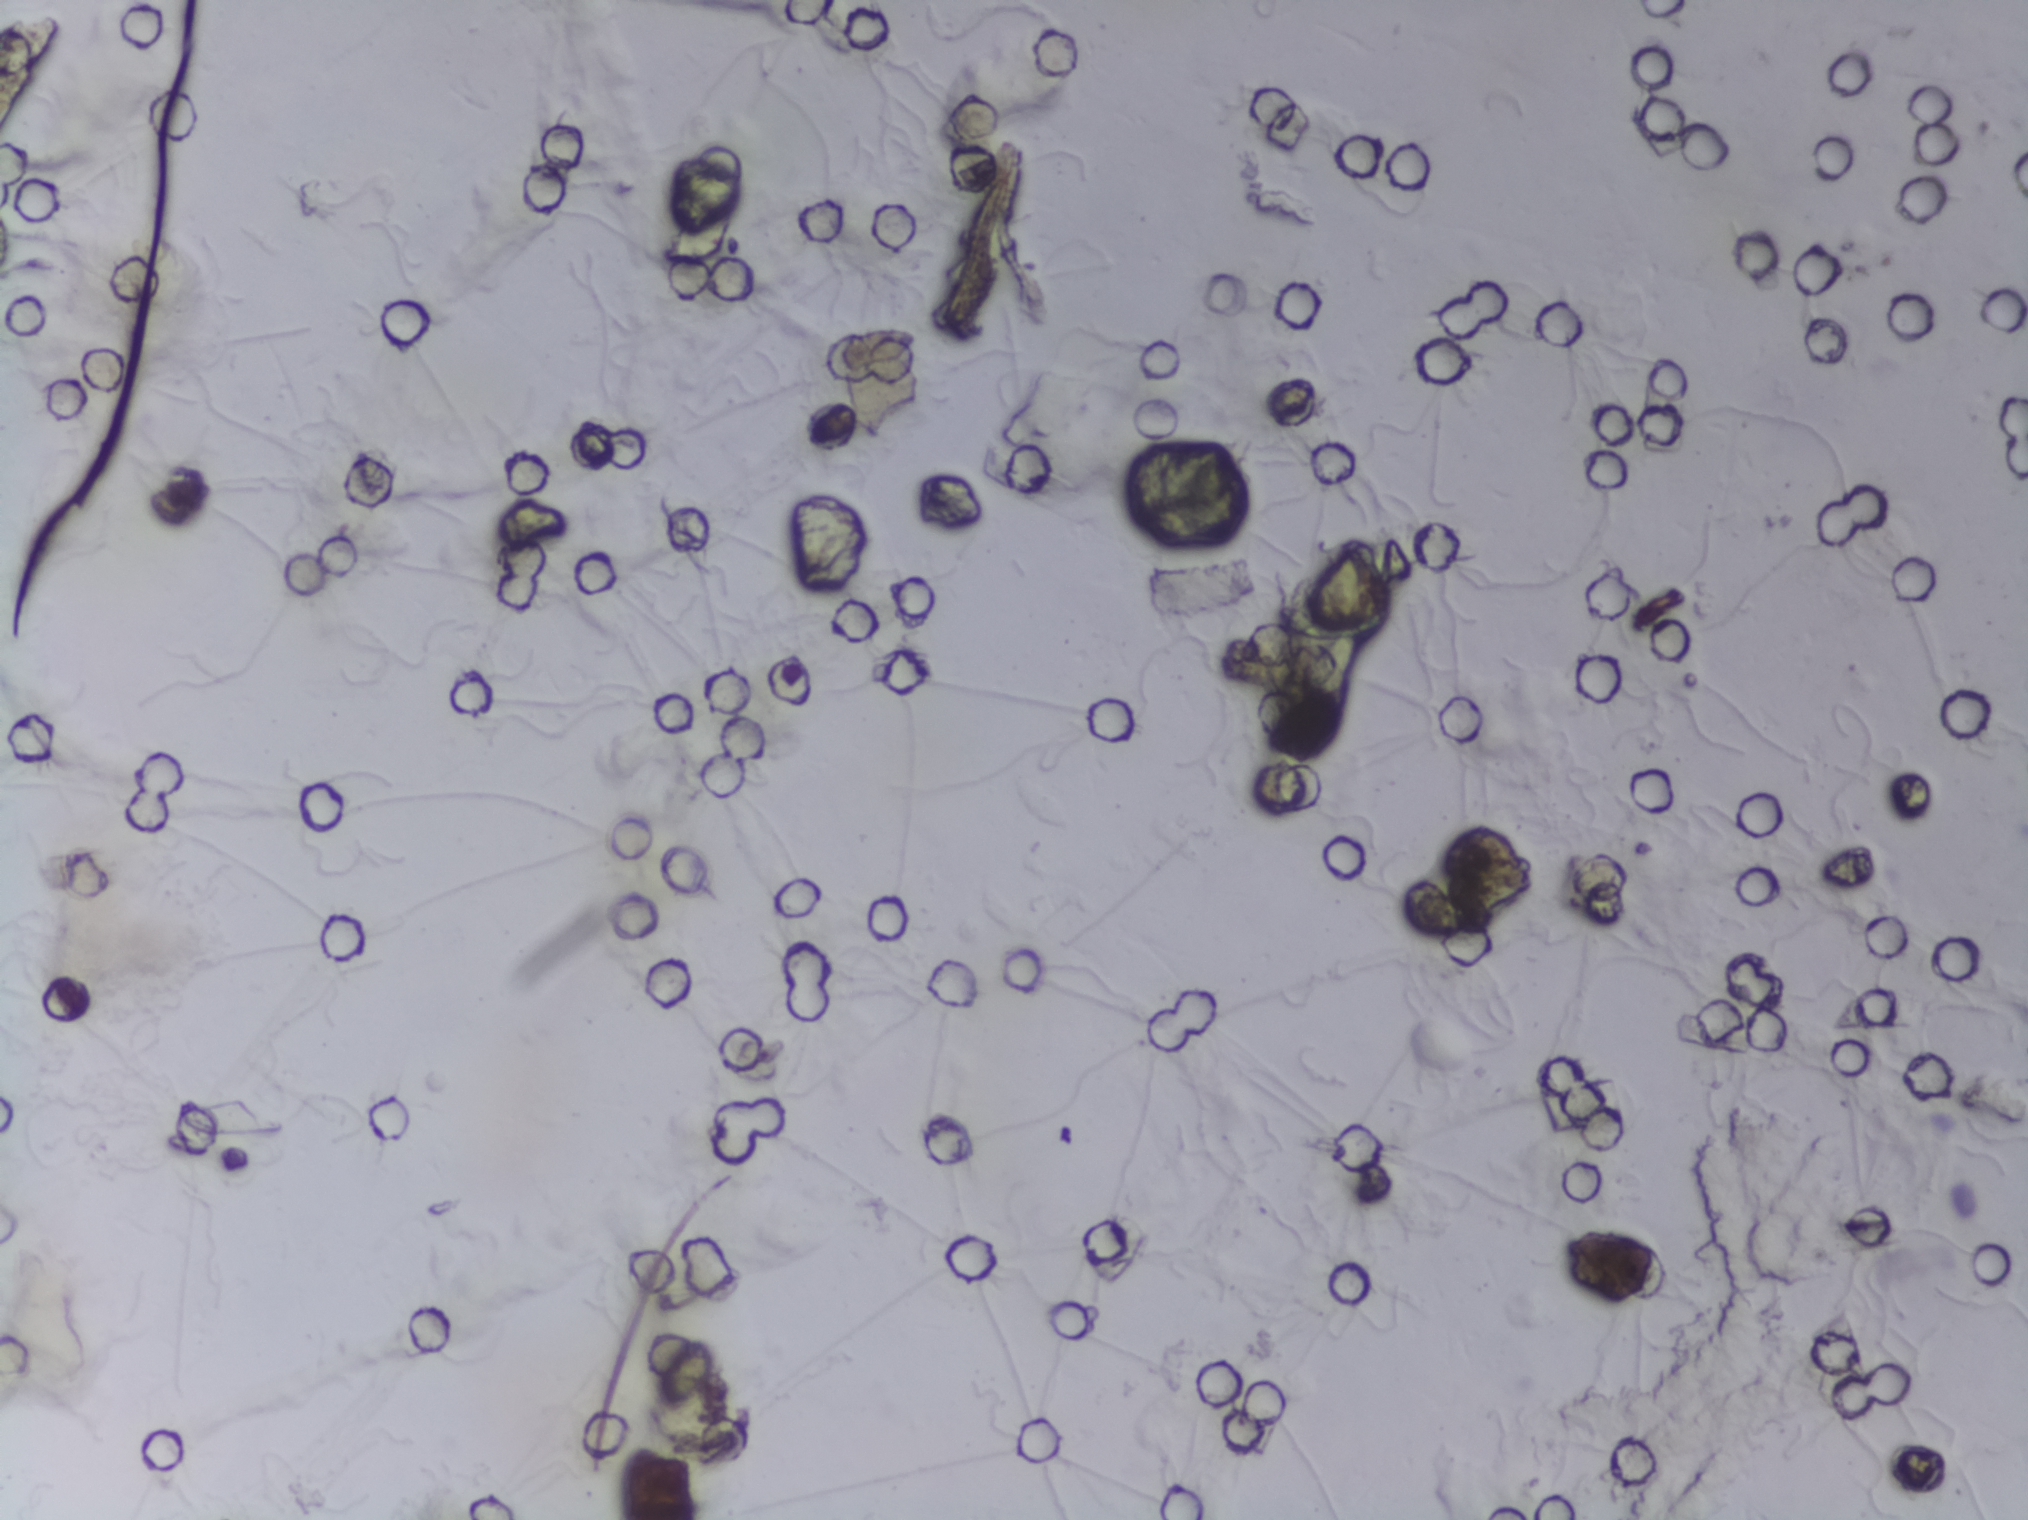
Photograph from an automated digital microscope: urine filter membrane, 4× objective.
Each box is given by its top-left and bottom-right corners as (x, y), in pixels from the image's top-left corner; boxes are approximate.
The expert annotation outlines no Schistosoma egg in this image.